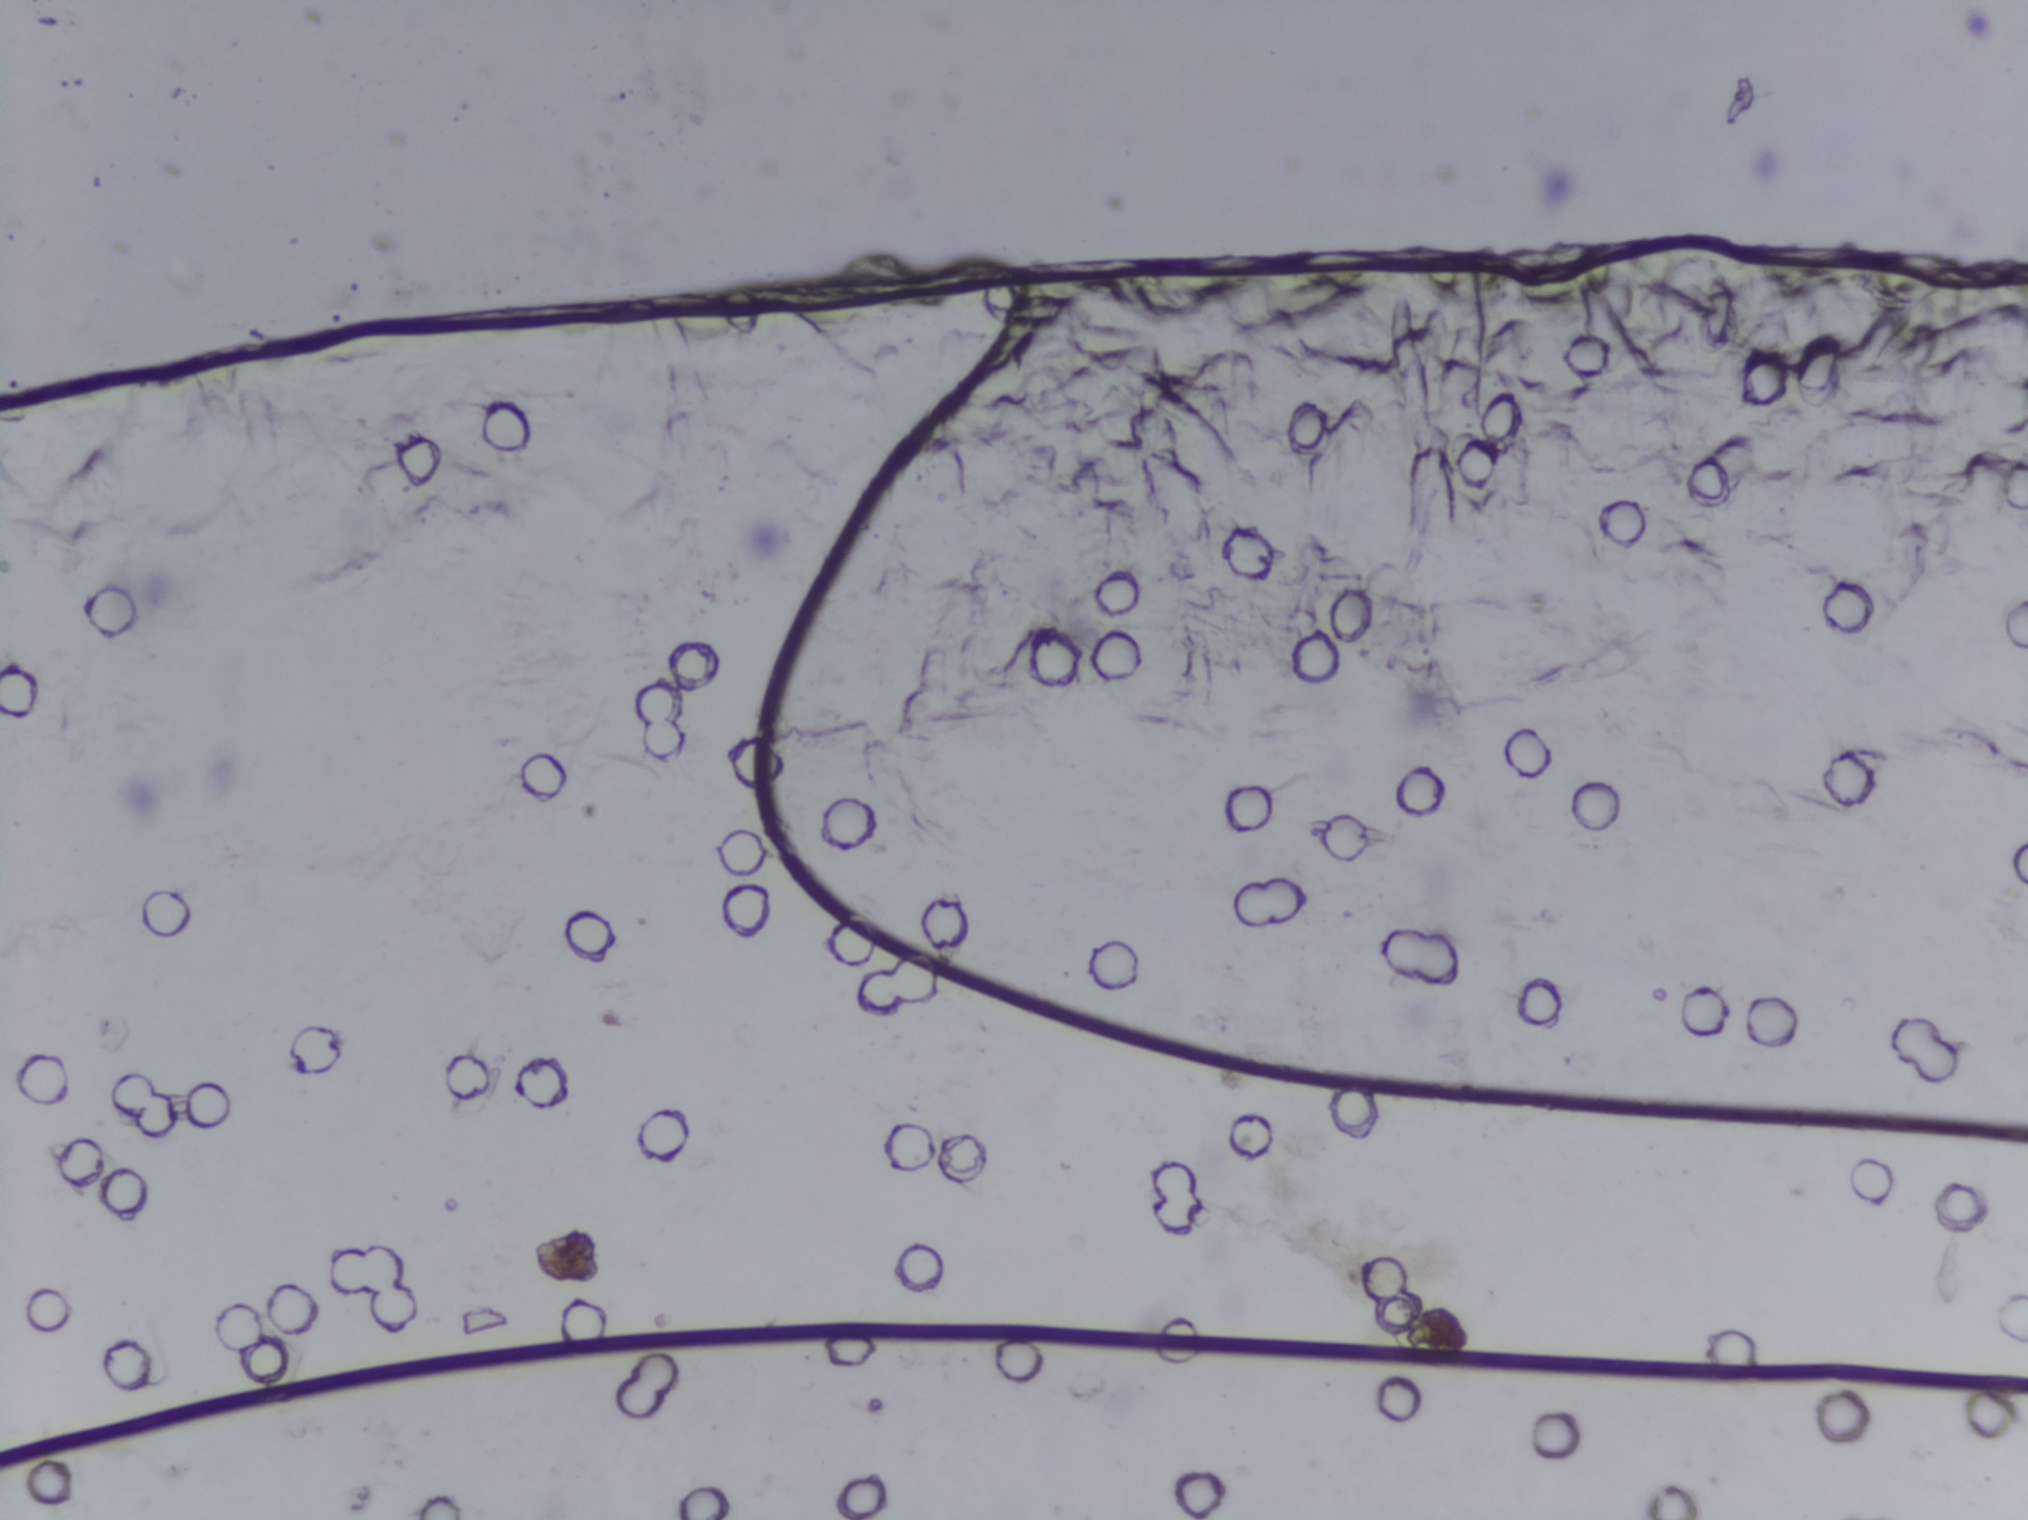
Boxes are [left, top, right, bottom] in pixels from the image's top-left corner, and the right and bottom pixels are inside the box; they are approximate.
The expert annotation outlines no Schistosoma egg in this image.
Photograph from an automated digital microscope: urine filter membrane, 4× objective. The field of view is about 1.5 mm × 1.1 mm.